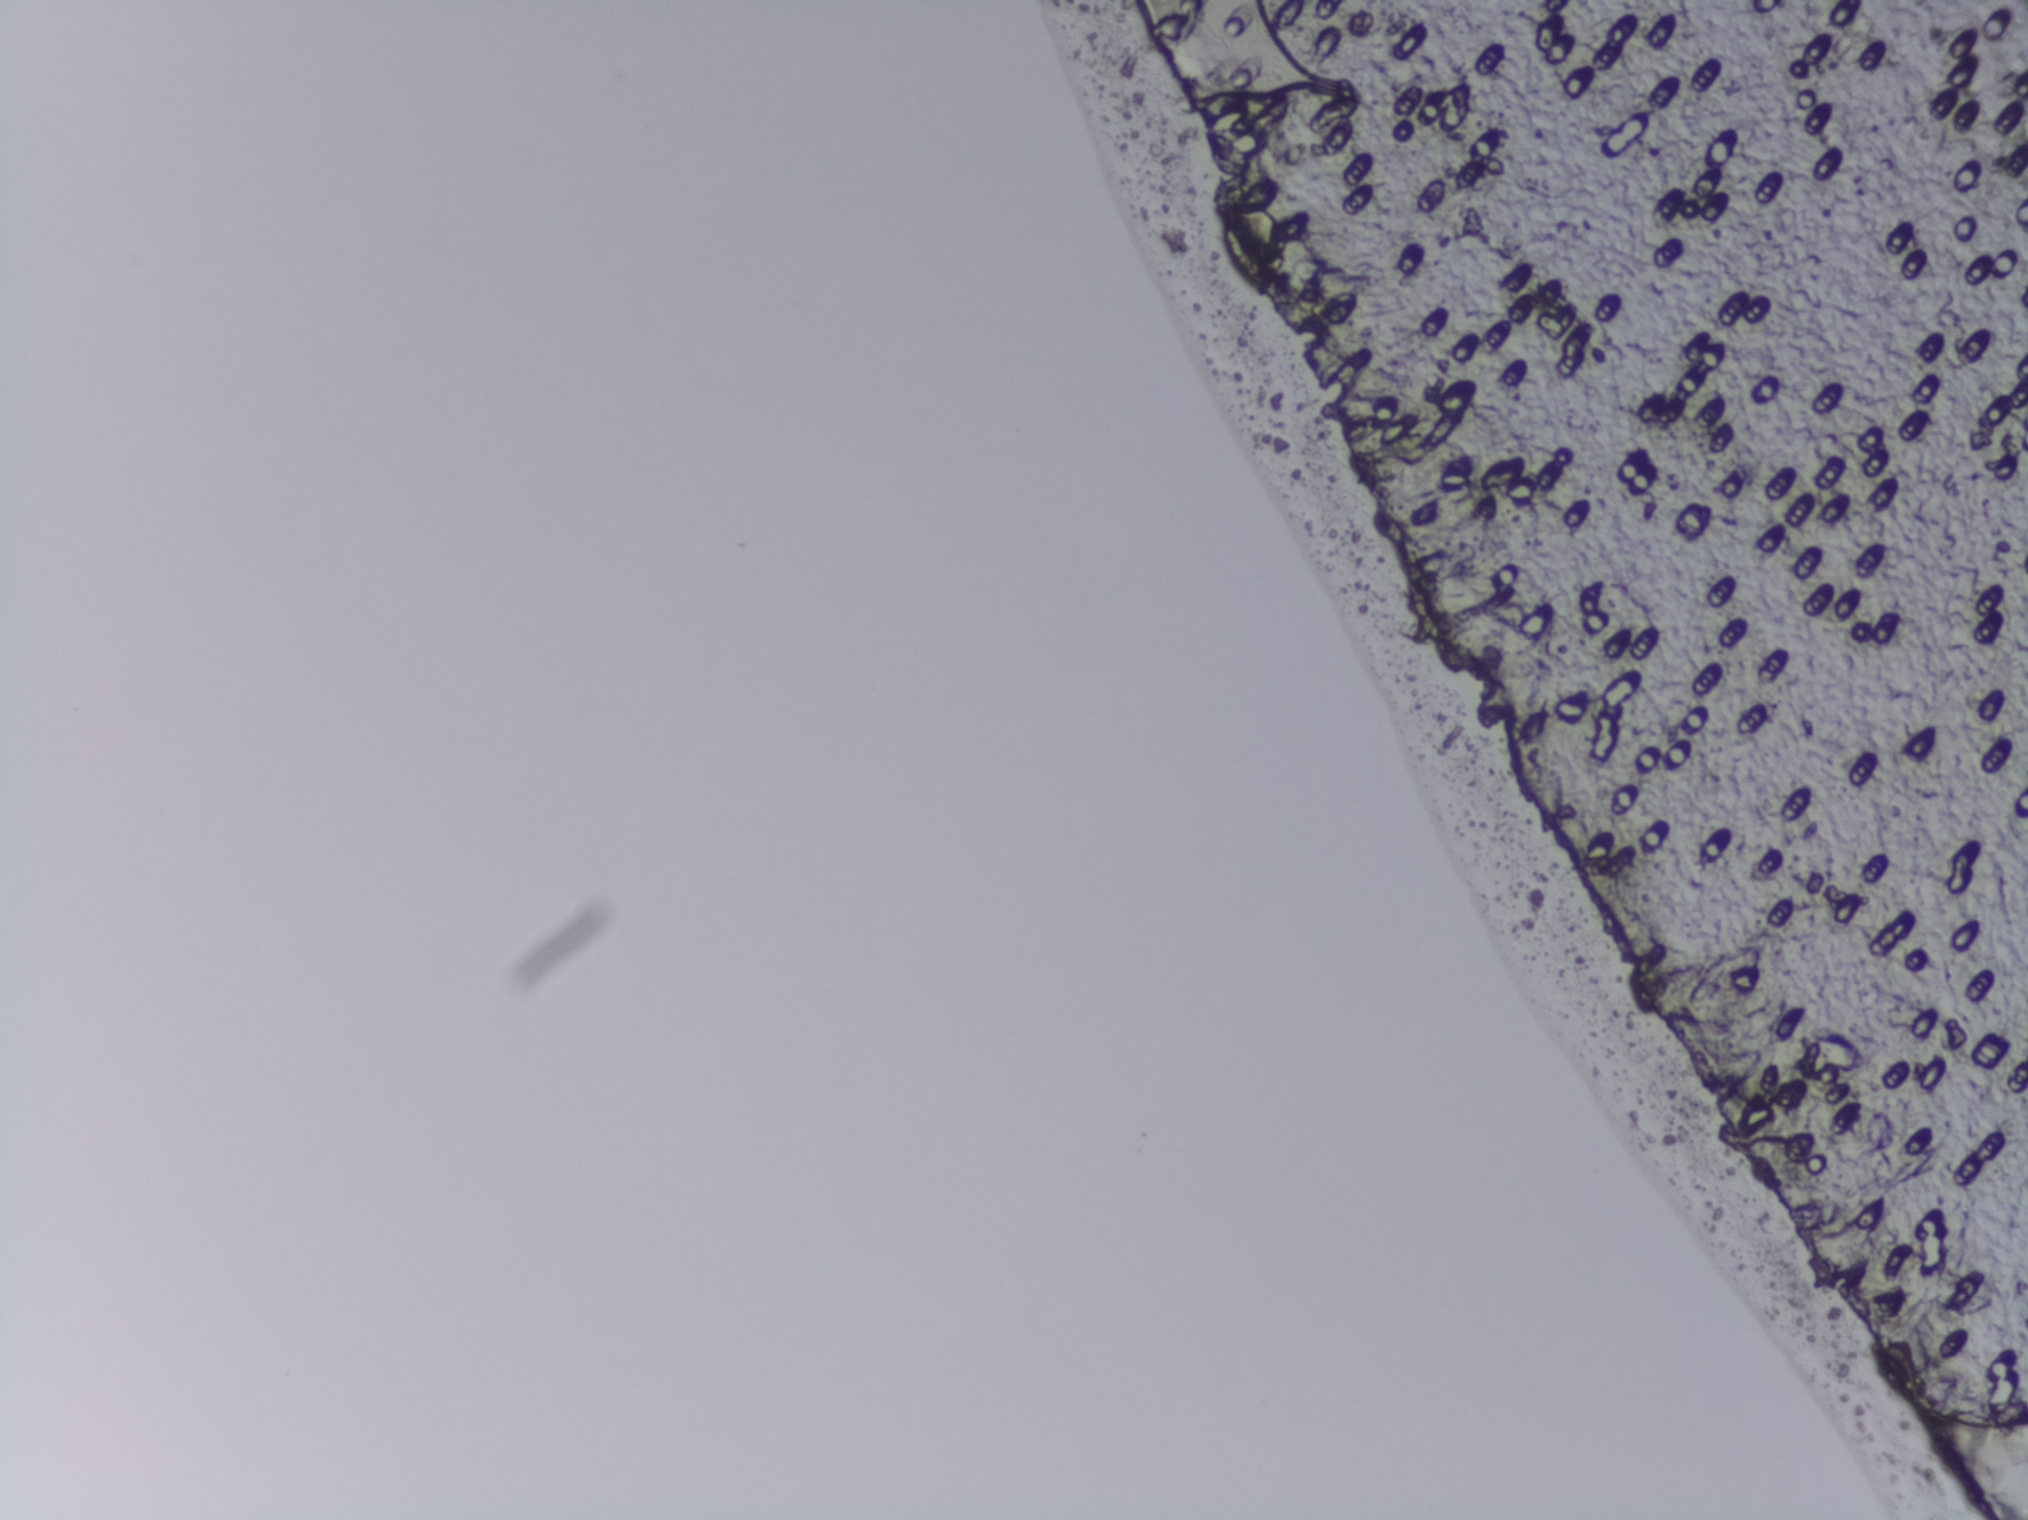
Photograph from an automated digital microscope: urine filter membrane, 4× objective.
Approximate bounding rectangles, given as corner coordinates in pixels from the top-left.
No area of this image was outlined as a Schistosoma egg.